Microscope photograph (4× objective) of a membrane that a urine sample was filtered through. The image covers about 1.5 × 1.1 mm of the membrane.
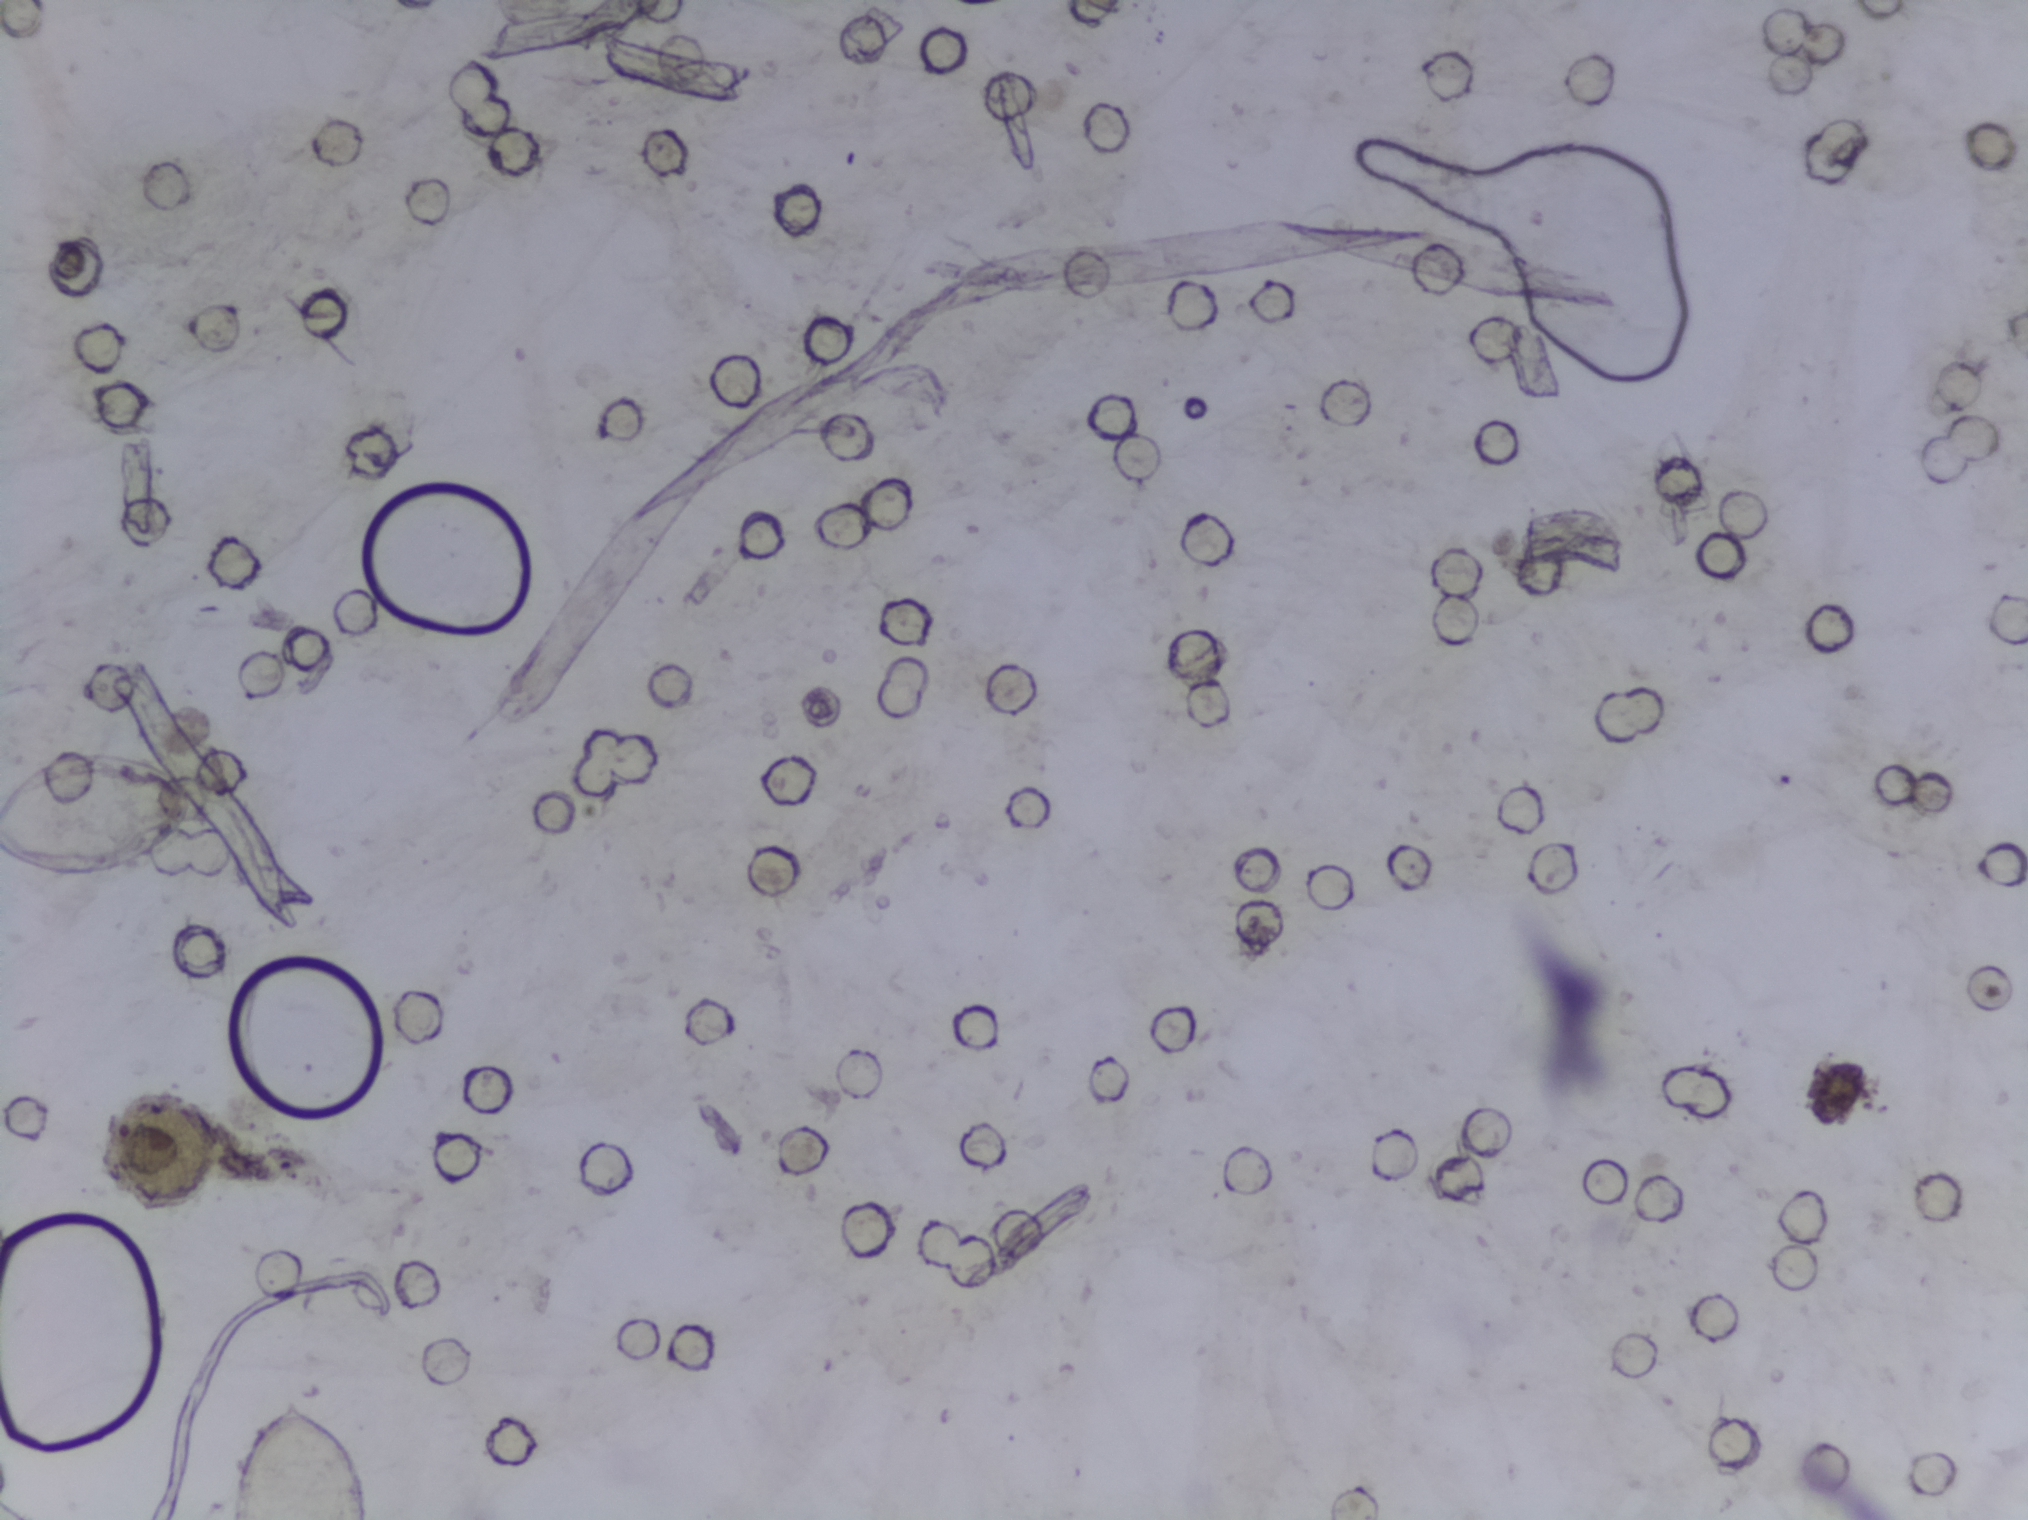
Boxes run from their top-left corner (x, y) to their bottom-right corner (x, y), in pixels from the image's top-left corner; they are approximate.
Findings: two areas outlined as Schistosoma eggs. Locations: (0, 752) to (199, 885) (reaching the left edge of the frame); (218, 1388) to (371, 1519) (reaching the bottom edge of the frame). An outlined area can hold more than one egg.